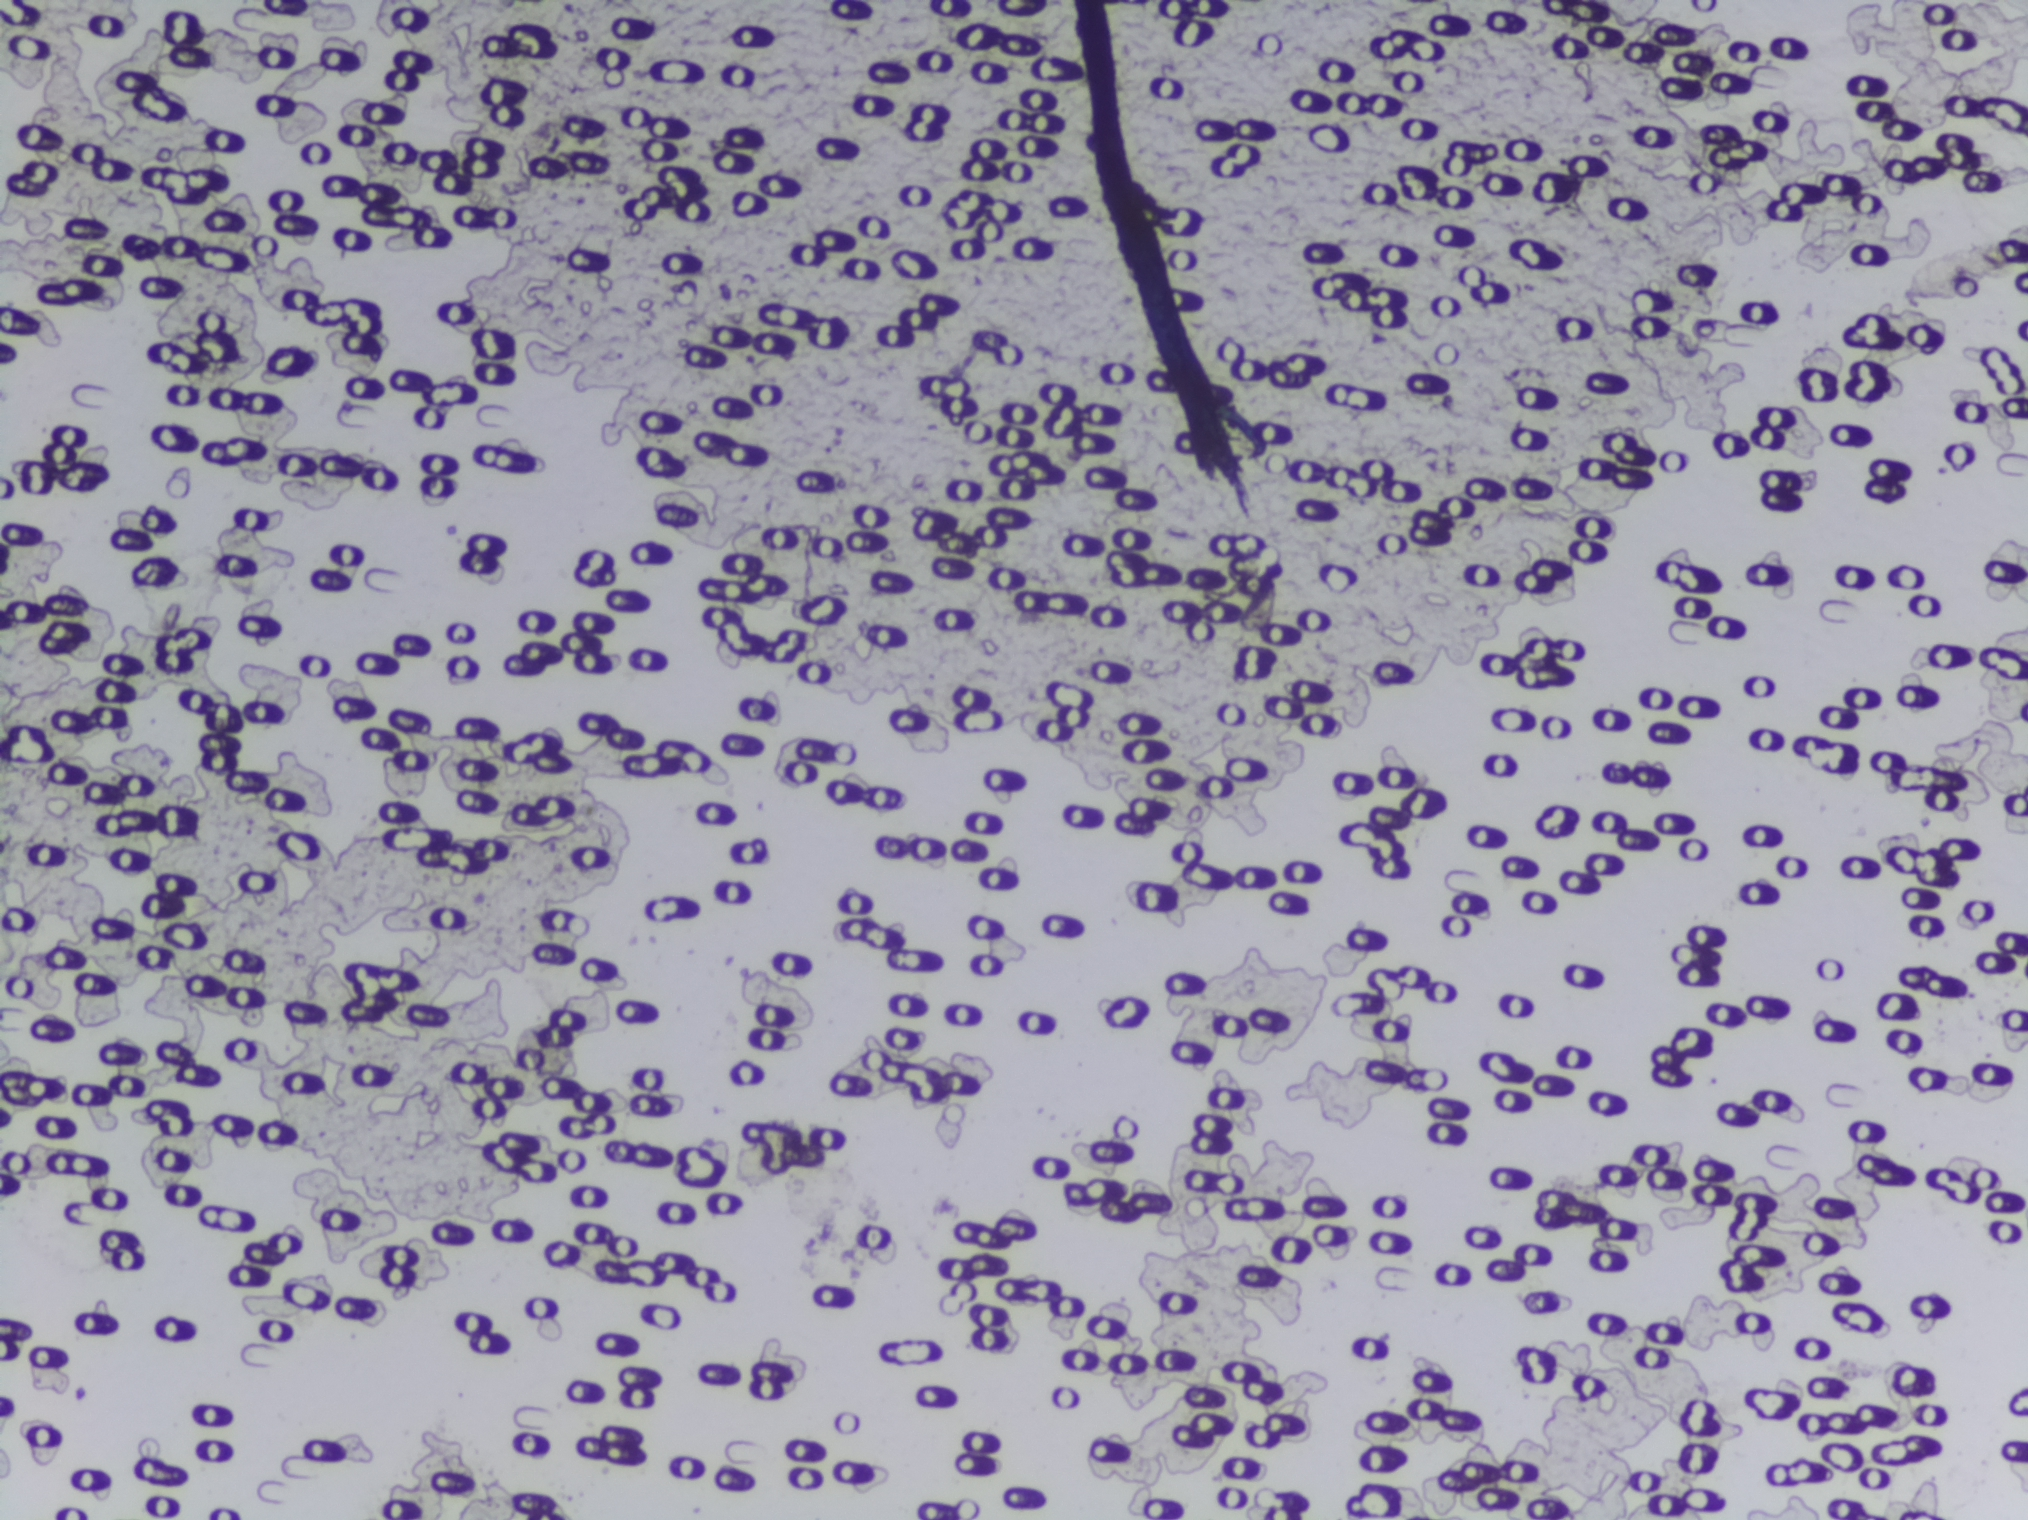
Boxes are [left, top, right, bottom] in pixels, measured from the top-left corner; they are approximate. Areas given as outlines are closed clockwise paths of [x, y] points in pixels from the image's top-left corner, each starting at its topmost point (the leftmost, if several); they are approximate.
The expert annotation outlines no Schistosoma egg in this image.
Photograph from an automated digital microscope: urine filter membrane, 4× objective.